One field of view of a urine filter membrane, 4× objective, 2028 × 1520 pixels.
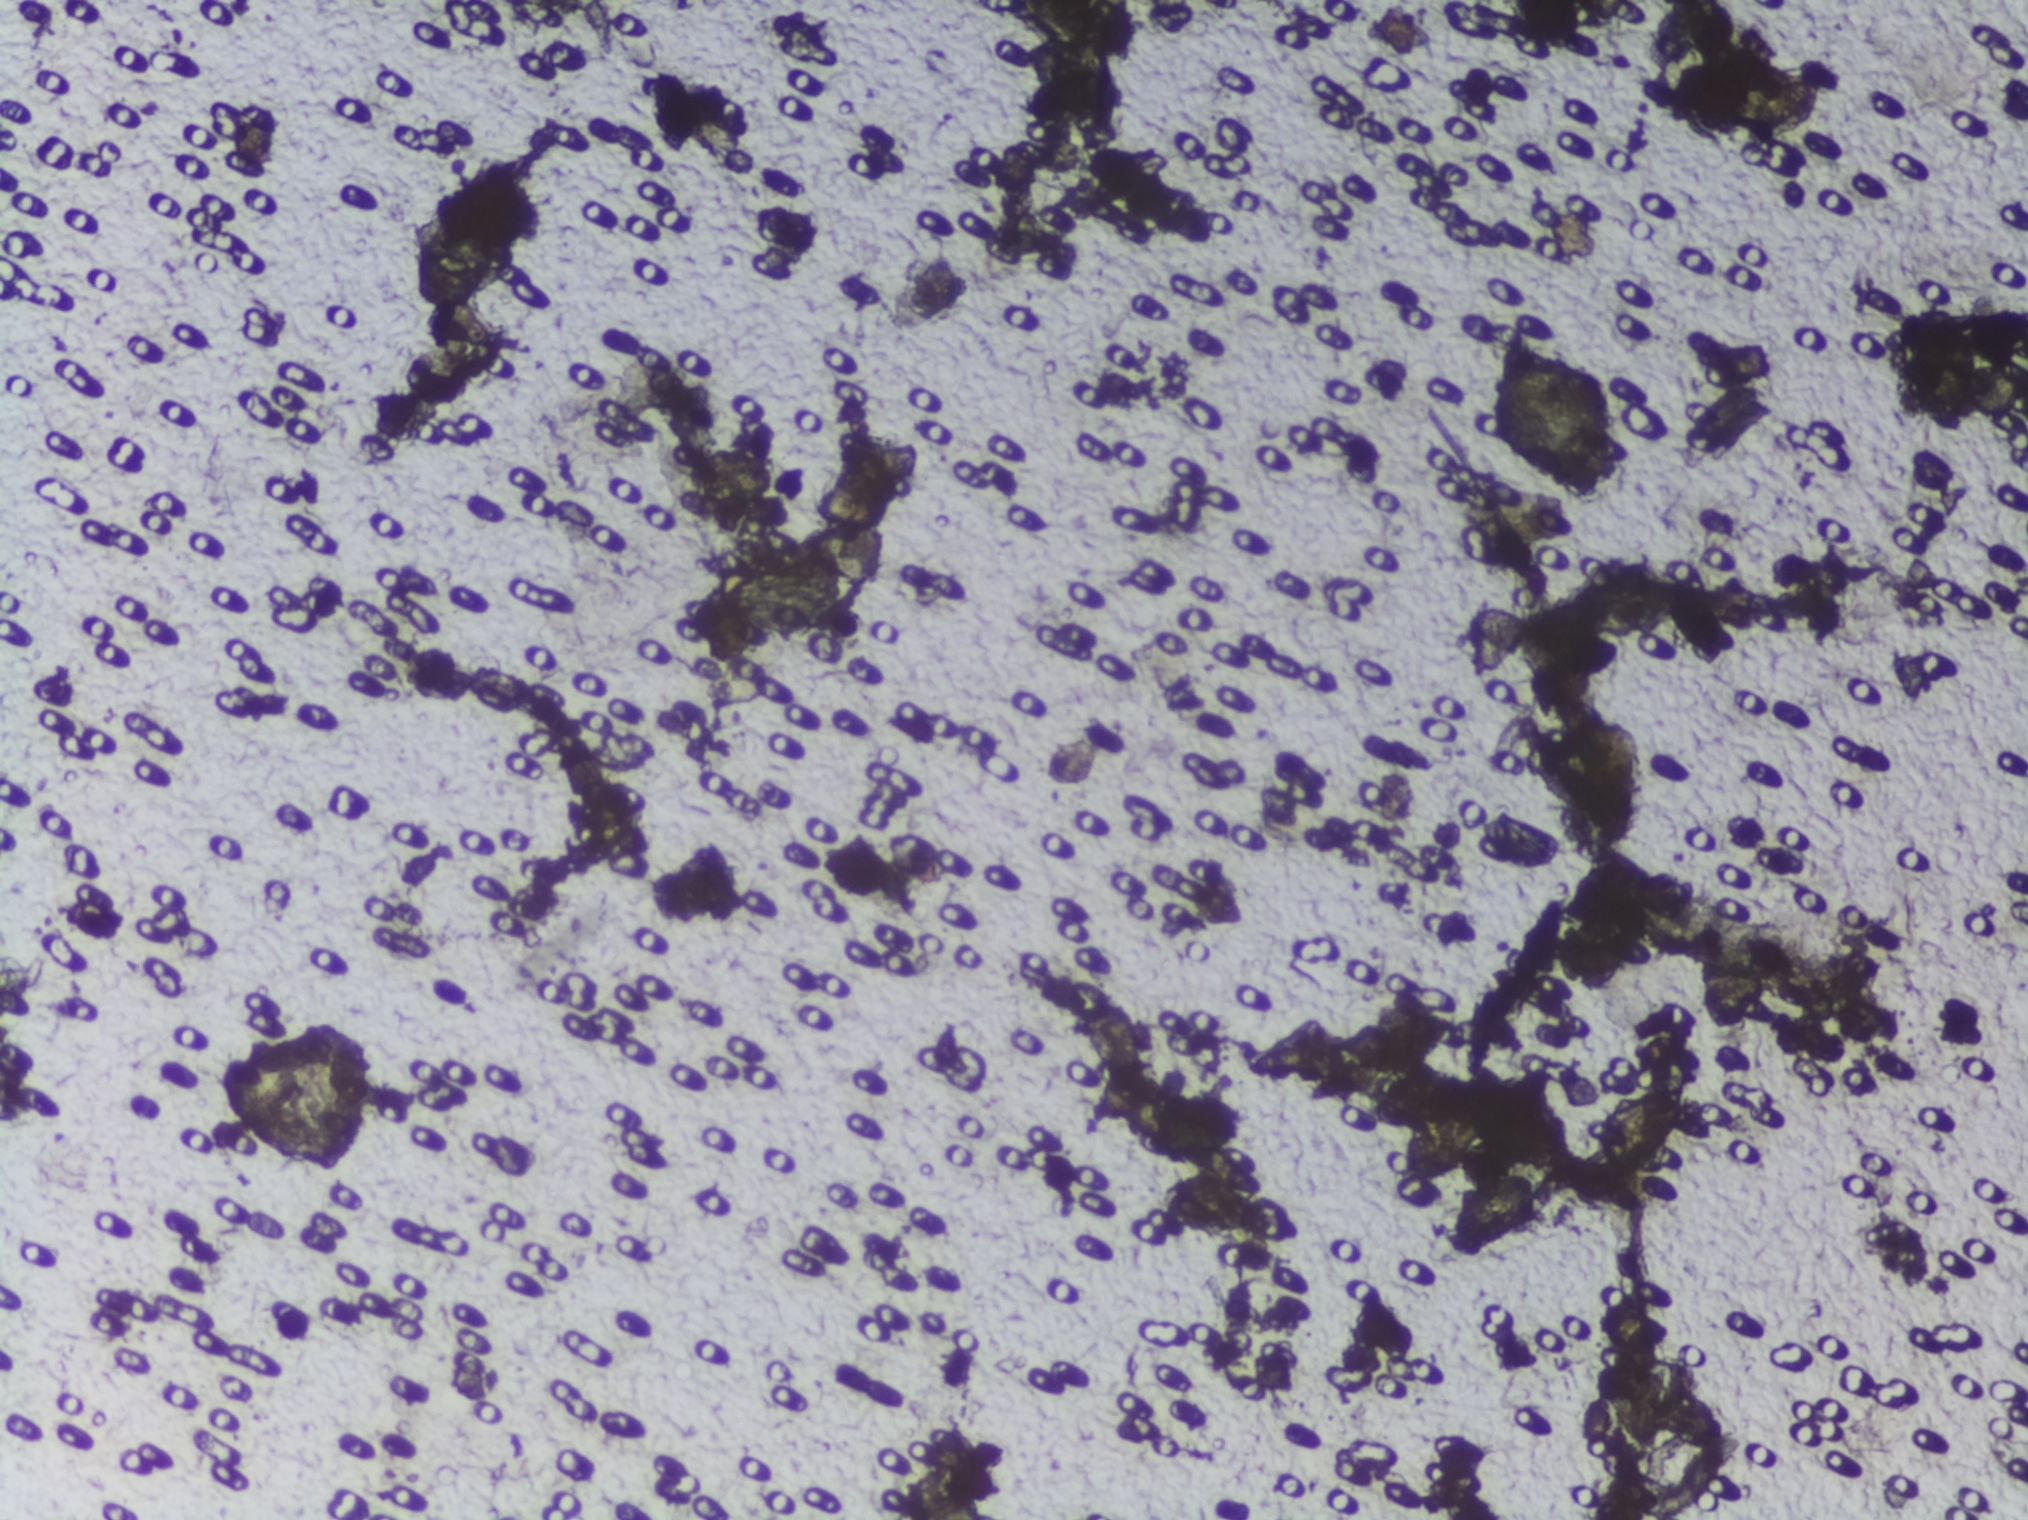
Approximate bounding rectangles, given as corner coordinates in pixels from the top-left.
Findings: one area outlined as Schistosoma eggs. Location: (x1=1597, y1=1081, x2=1682, y2=1181). A single outlined area may contain several eggs.